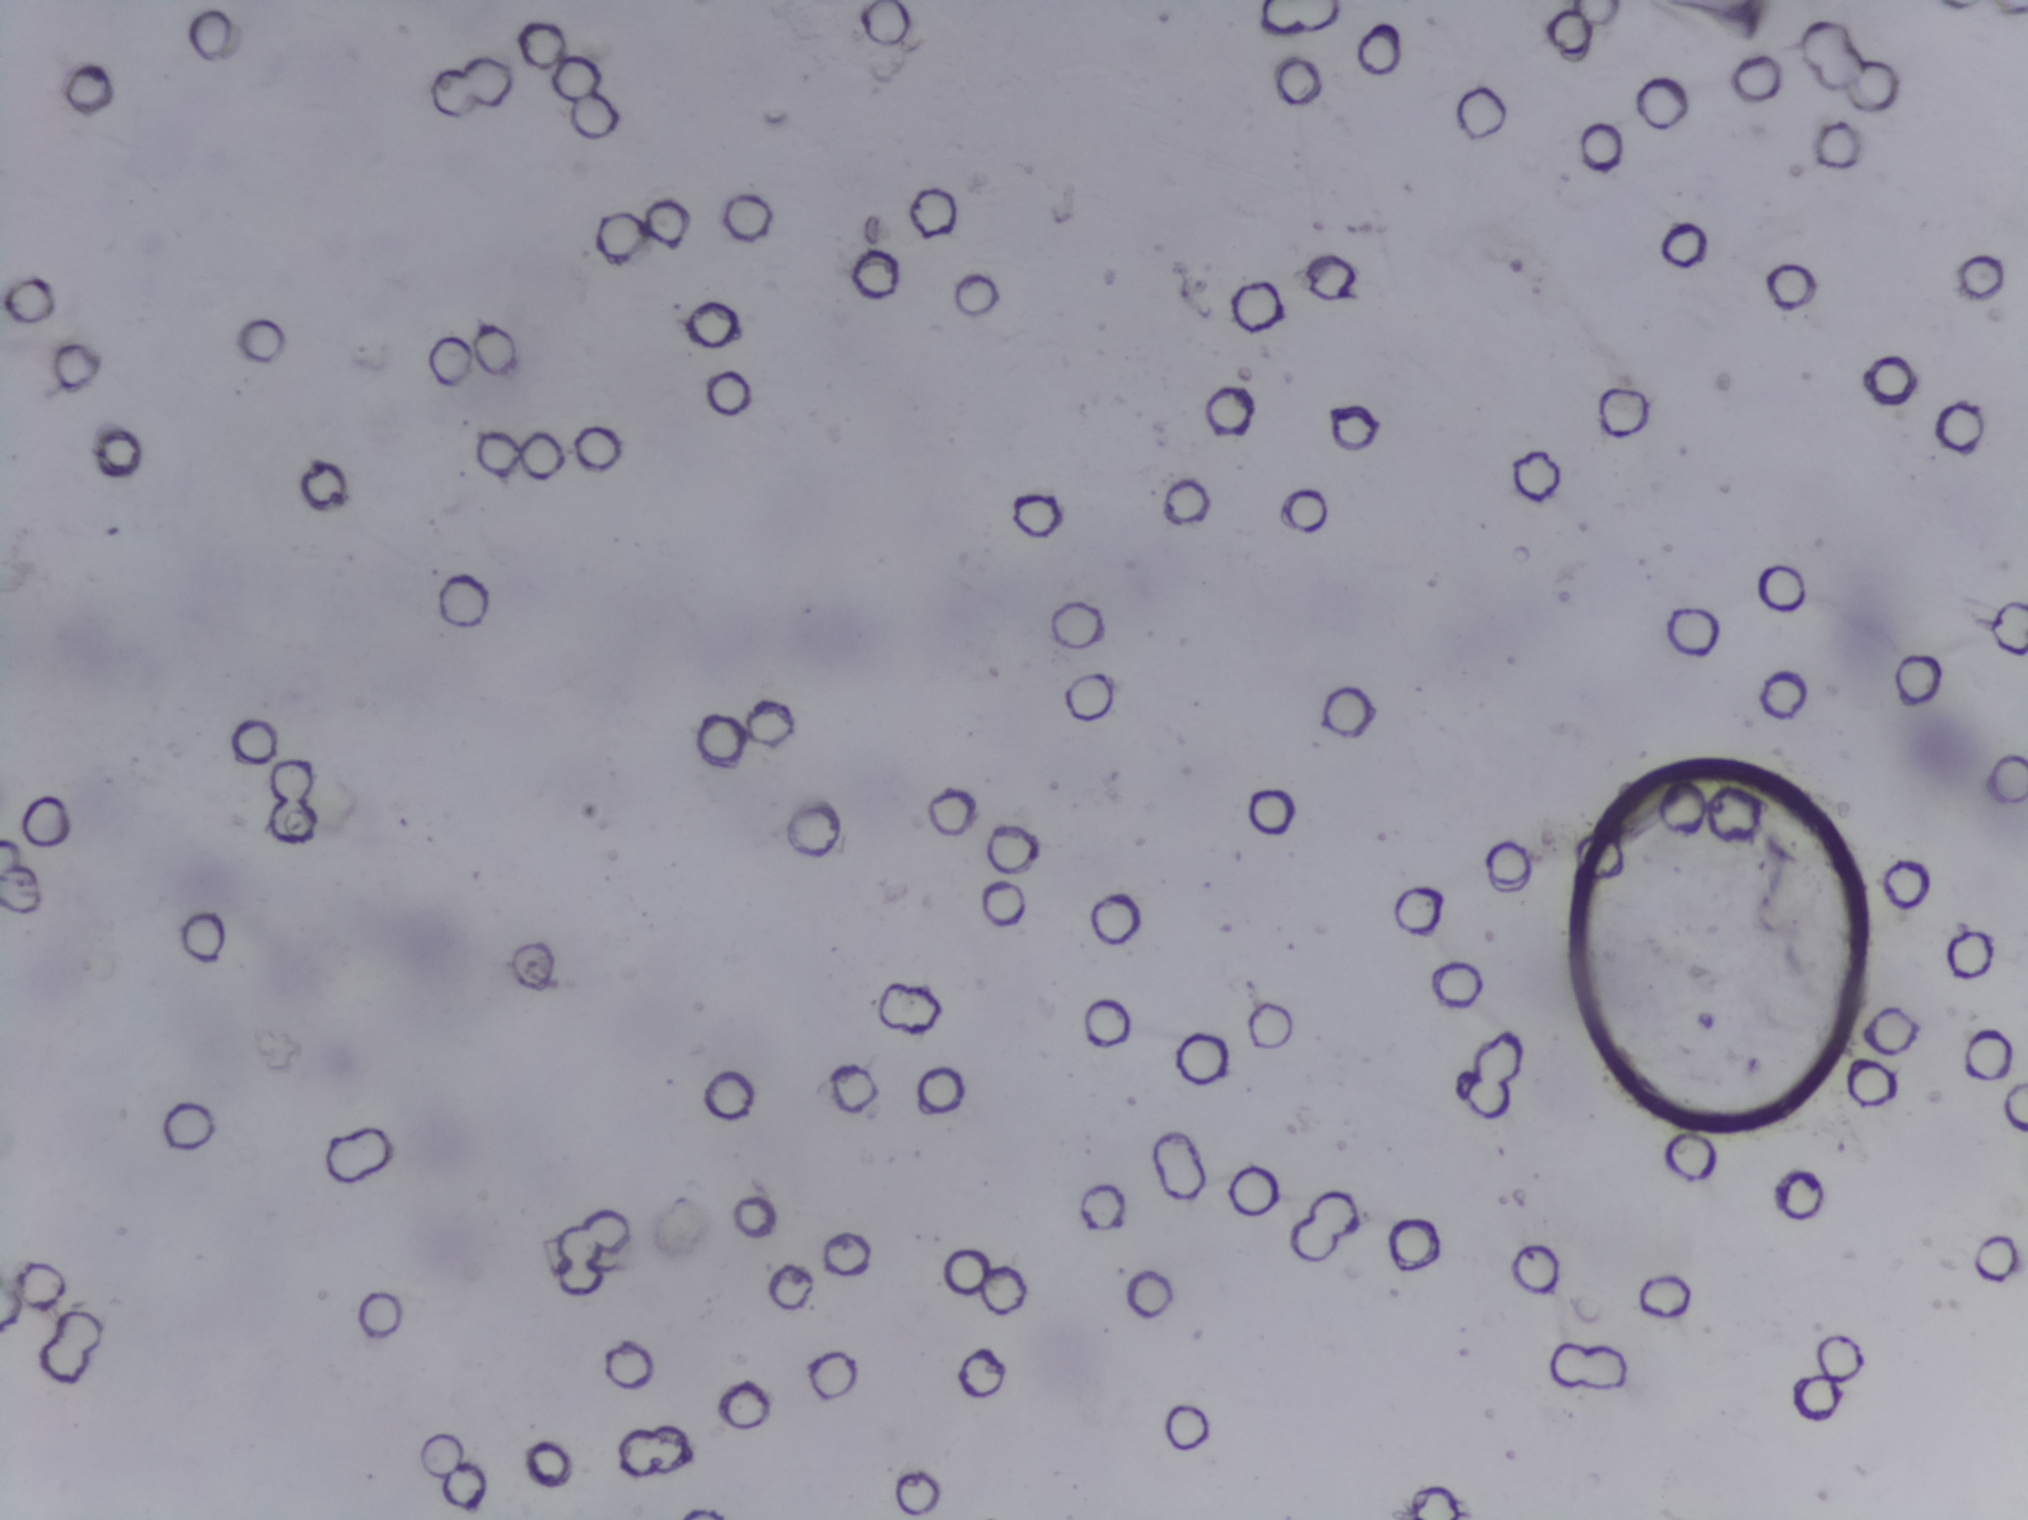
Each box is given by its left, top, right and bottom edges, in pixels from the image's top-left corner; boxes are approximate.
No area of this image was outlined as a Schistosoma egg.
Microscope photograph (4× objective) of a membrane that a urine sample was filtered through.